Microscope photograph (4× objective) of a membrane that a urine sample was filtered through.
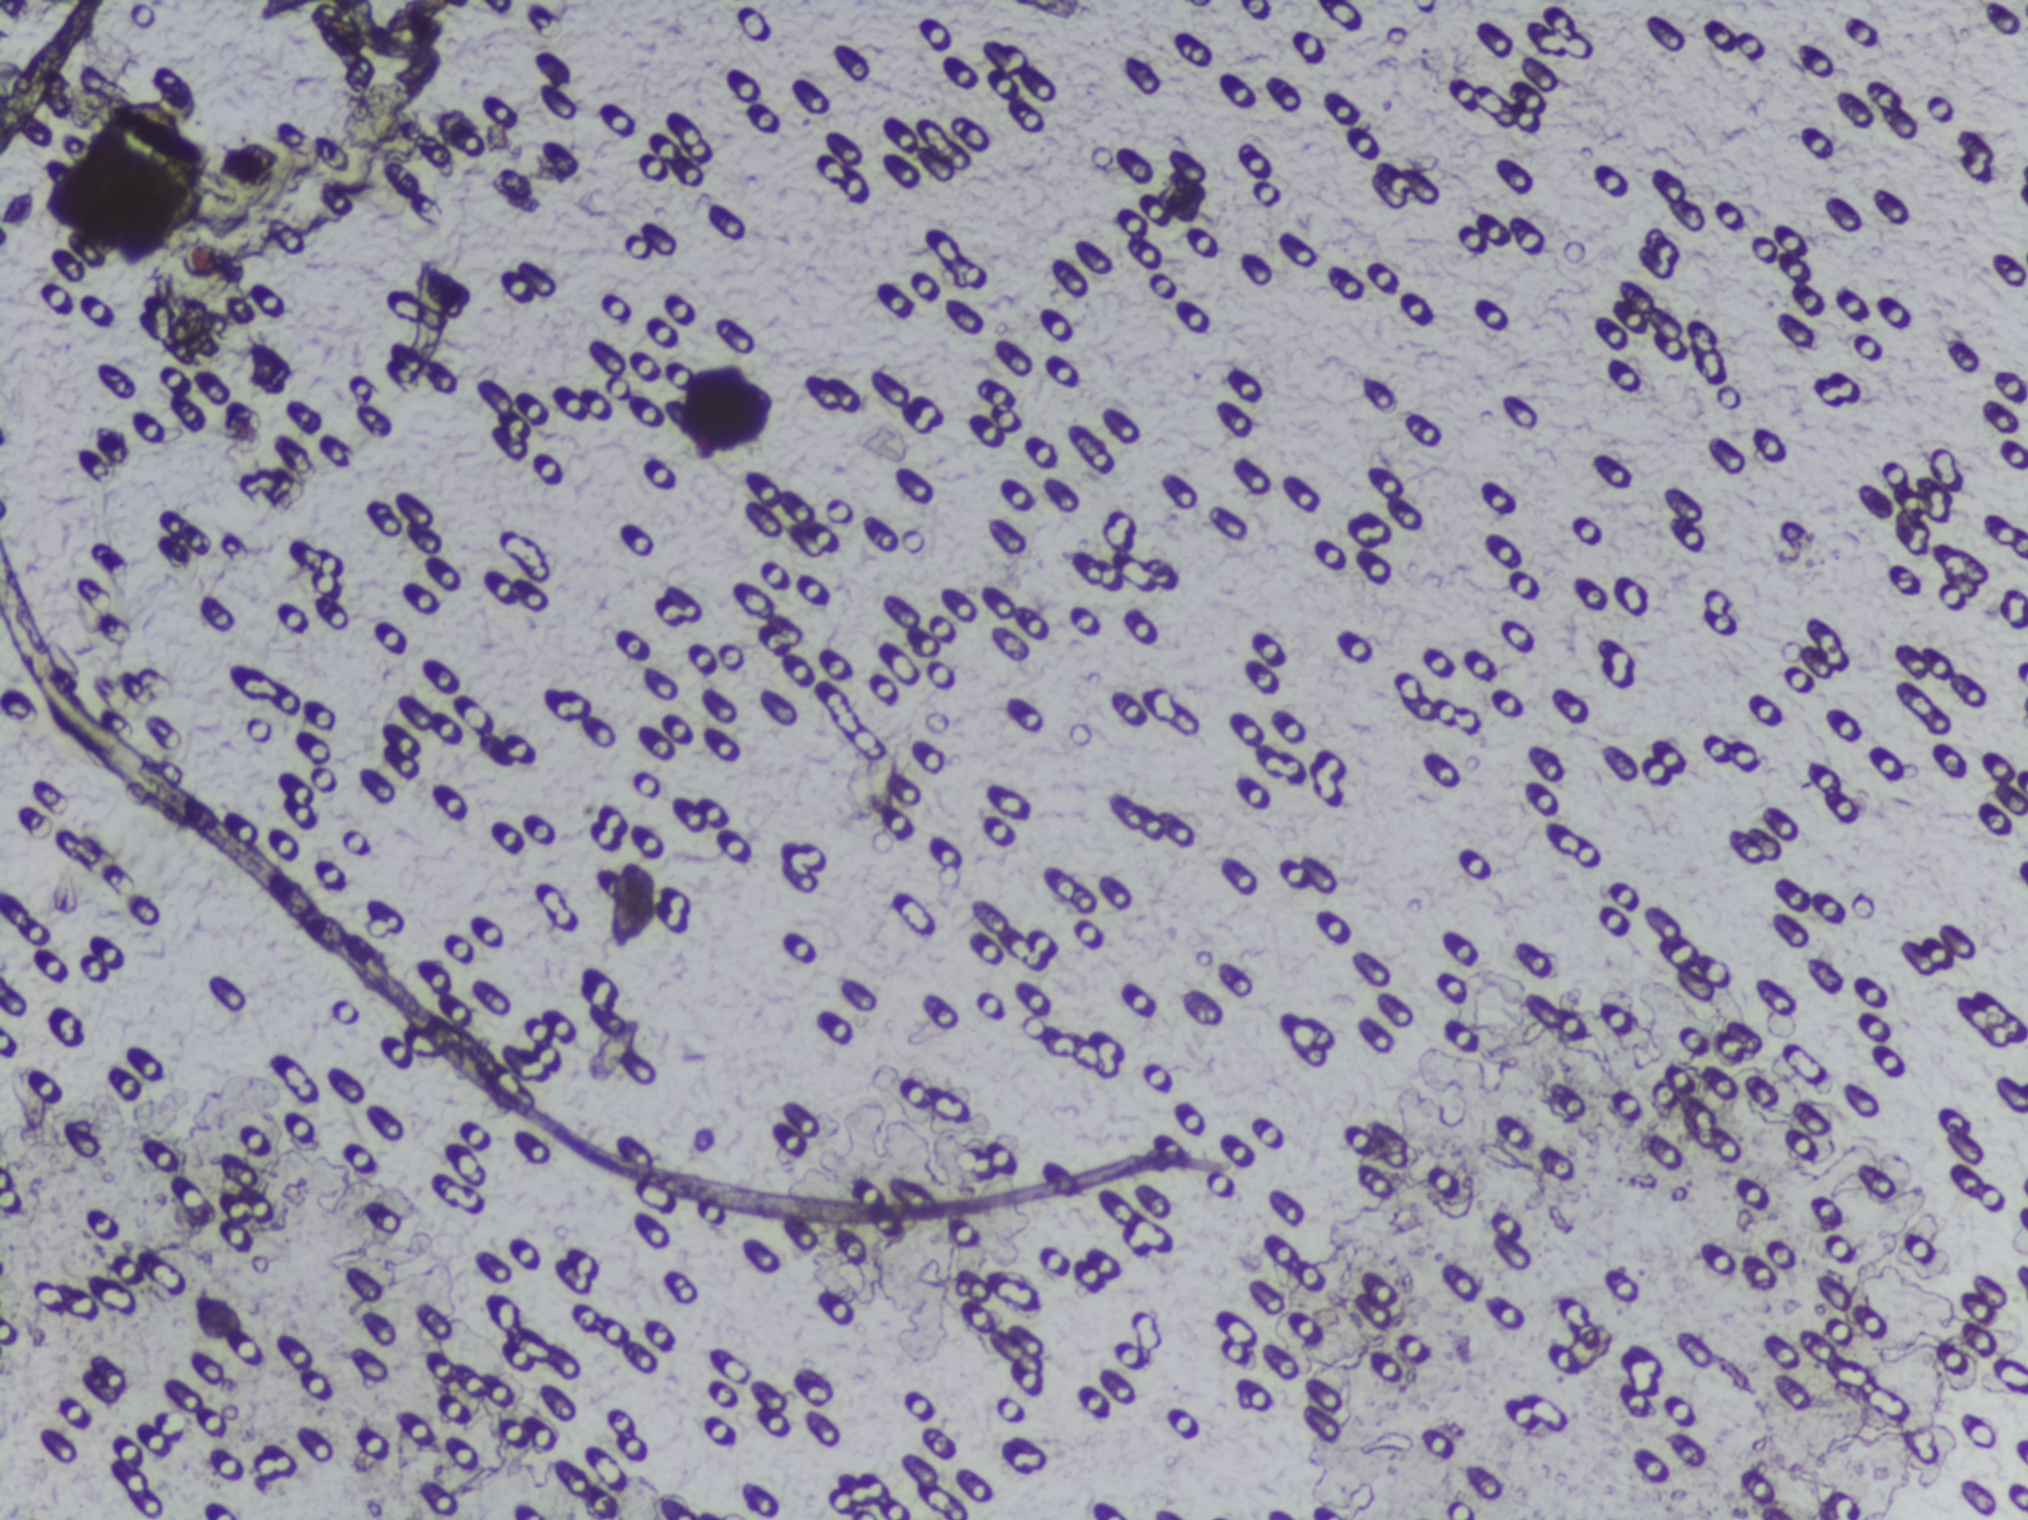
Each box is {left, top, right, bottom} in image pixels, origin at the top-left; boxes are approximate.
The expert annotation outlines no Schistosoma egg in this image.